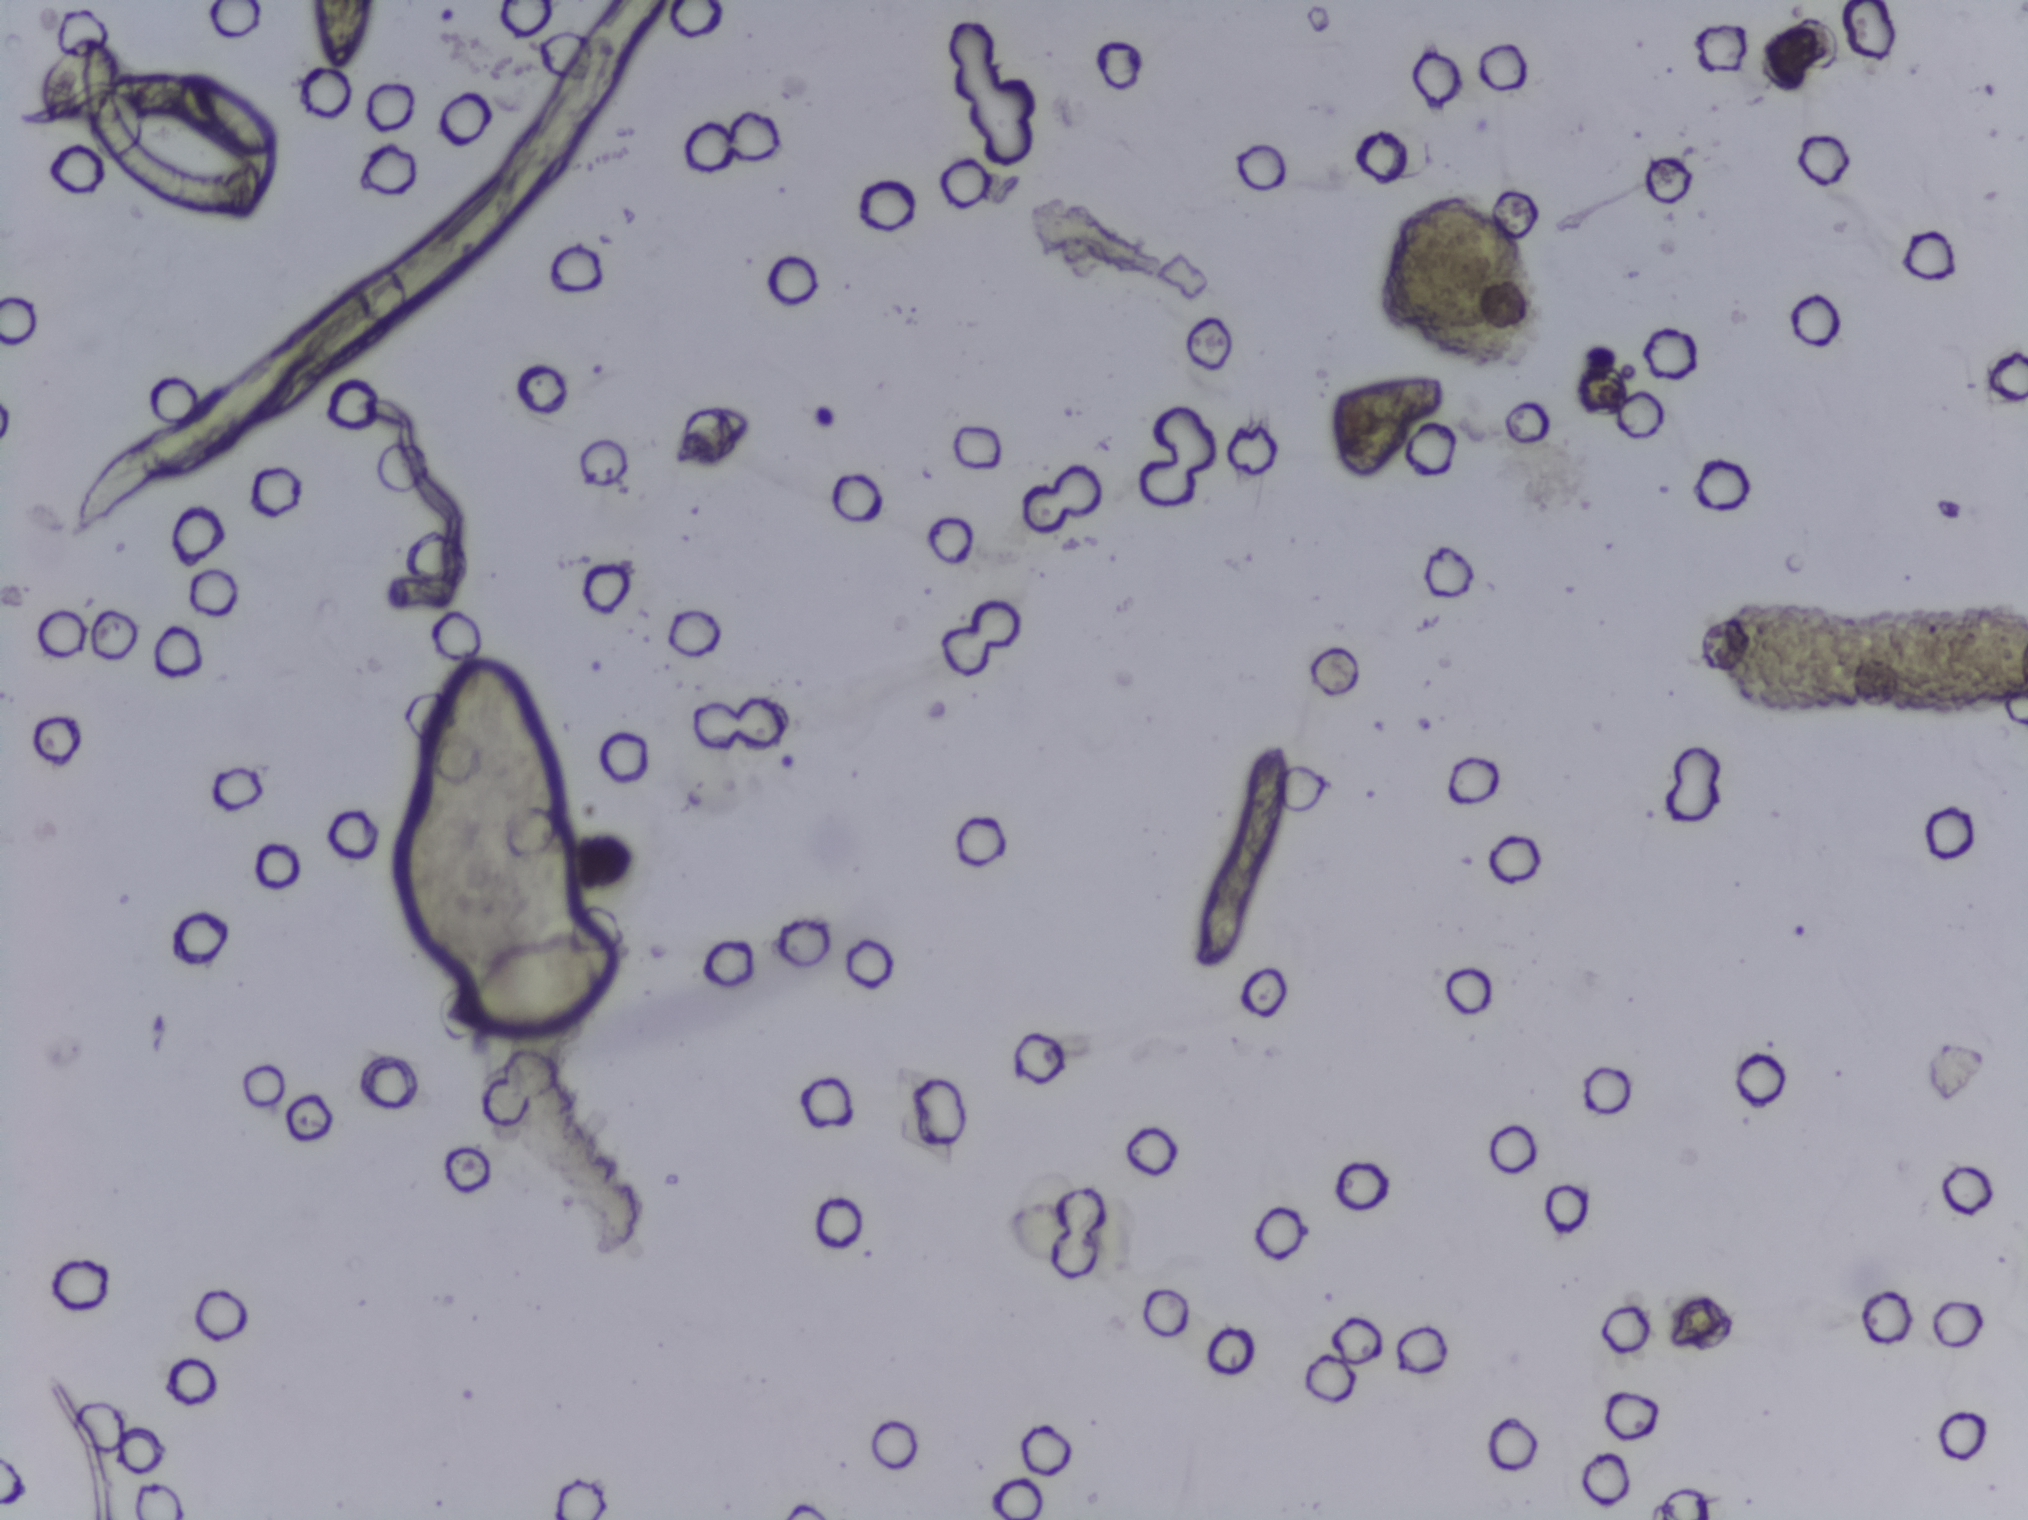
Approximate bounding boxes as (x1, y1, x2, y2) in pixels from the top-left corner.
Schistosoma egg areas, outlined: (440, 932, 631, 1040). An outlined area can hold more than one egg.
Photograph from an automated digital microscope: urine filter membrane, 4× objective.